Urine filtration membrane under a 4× objective, photographed by an automated digital microscope.
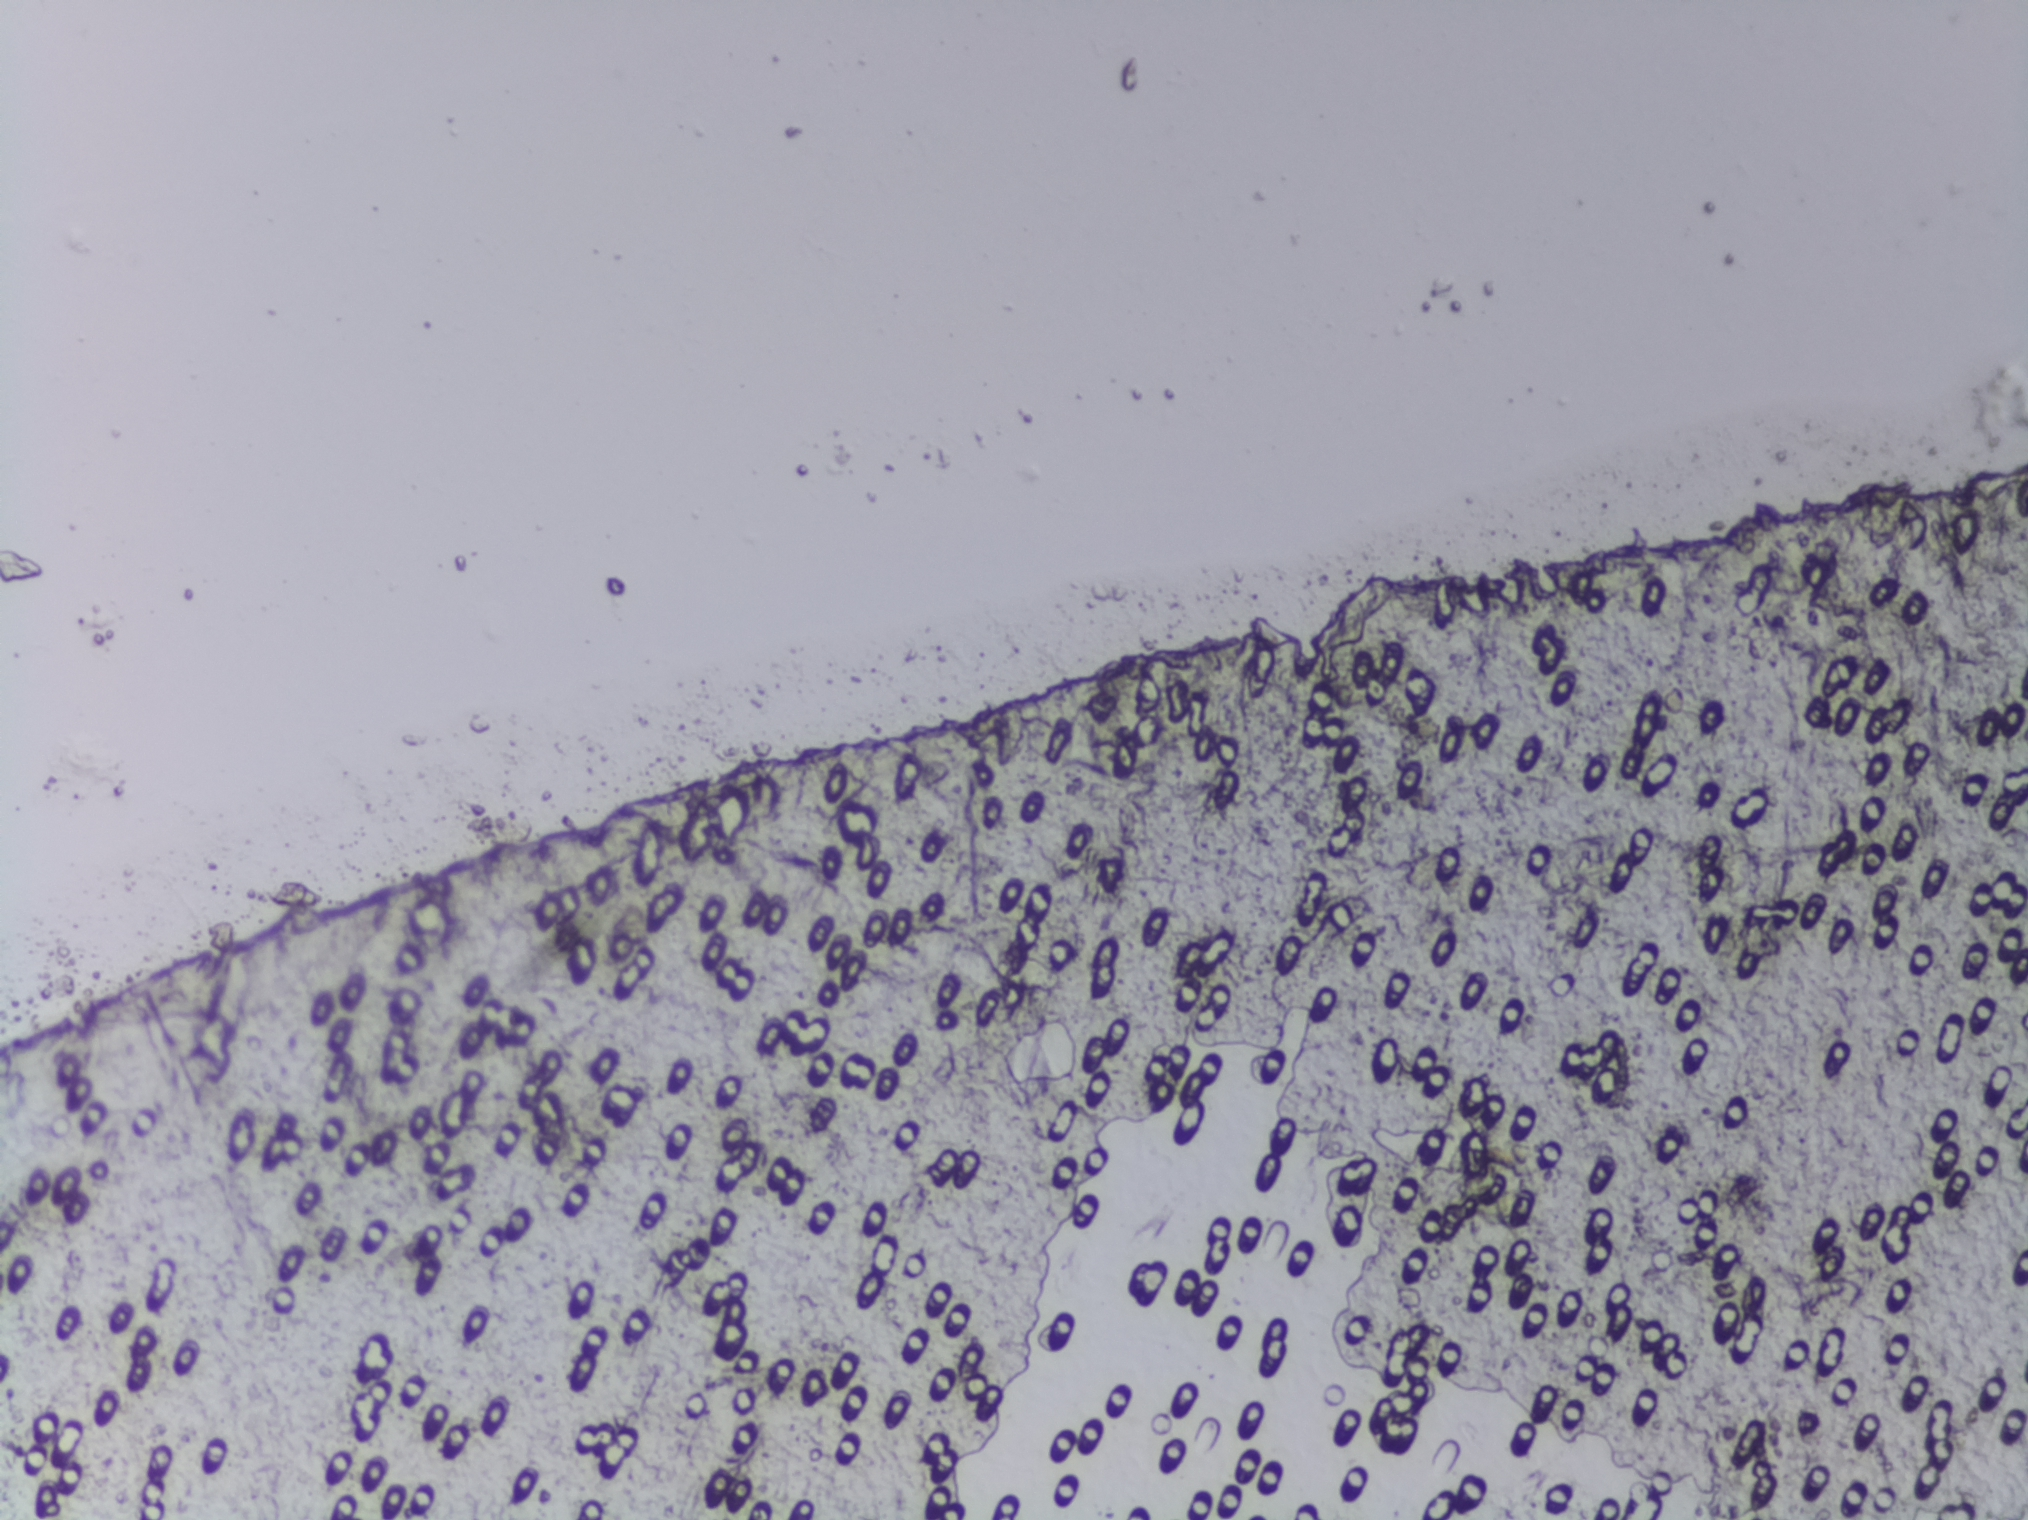
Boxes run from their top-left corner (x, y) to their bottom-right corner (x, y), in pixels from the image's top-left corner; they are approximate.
The expert annotation marks no Schistosoma egg in this field of view.